Urine filter membrane photographed through a 4× microscope objective.
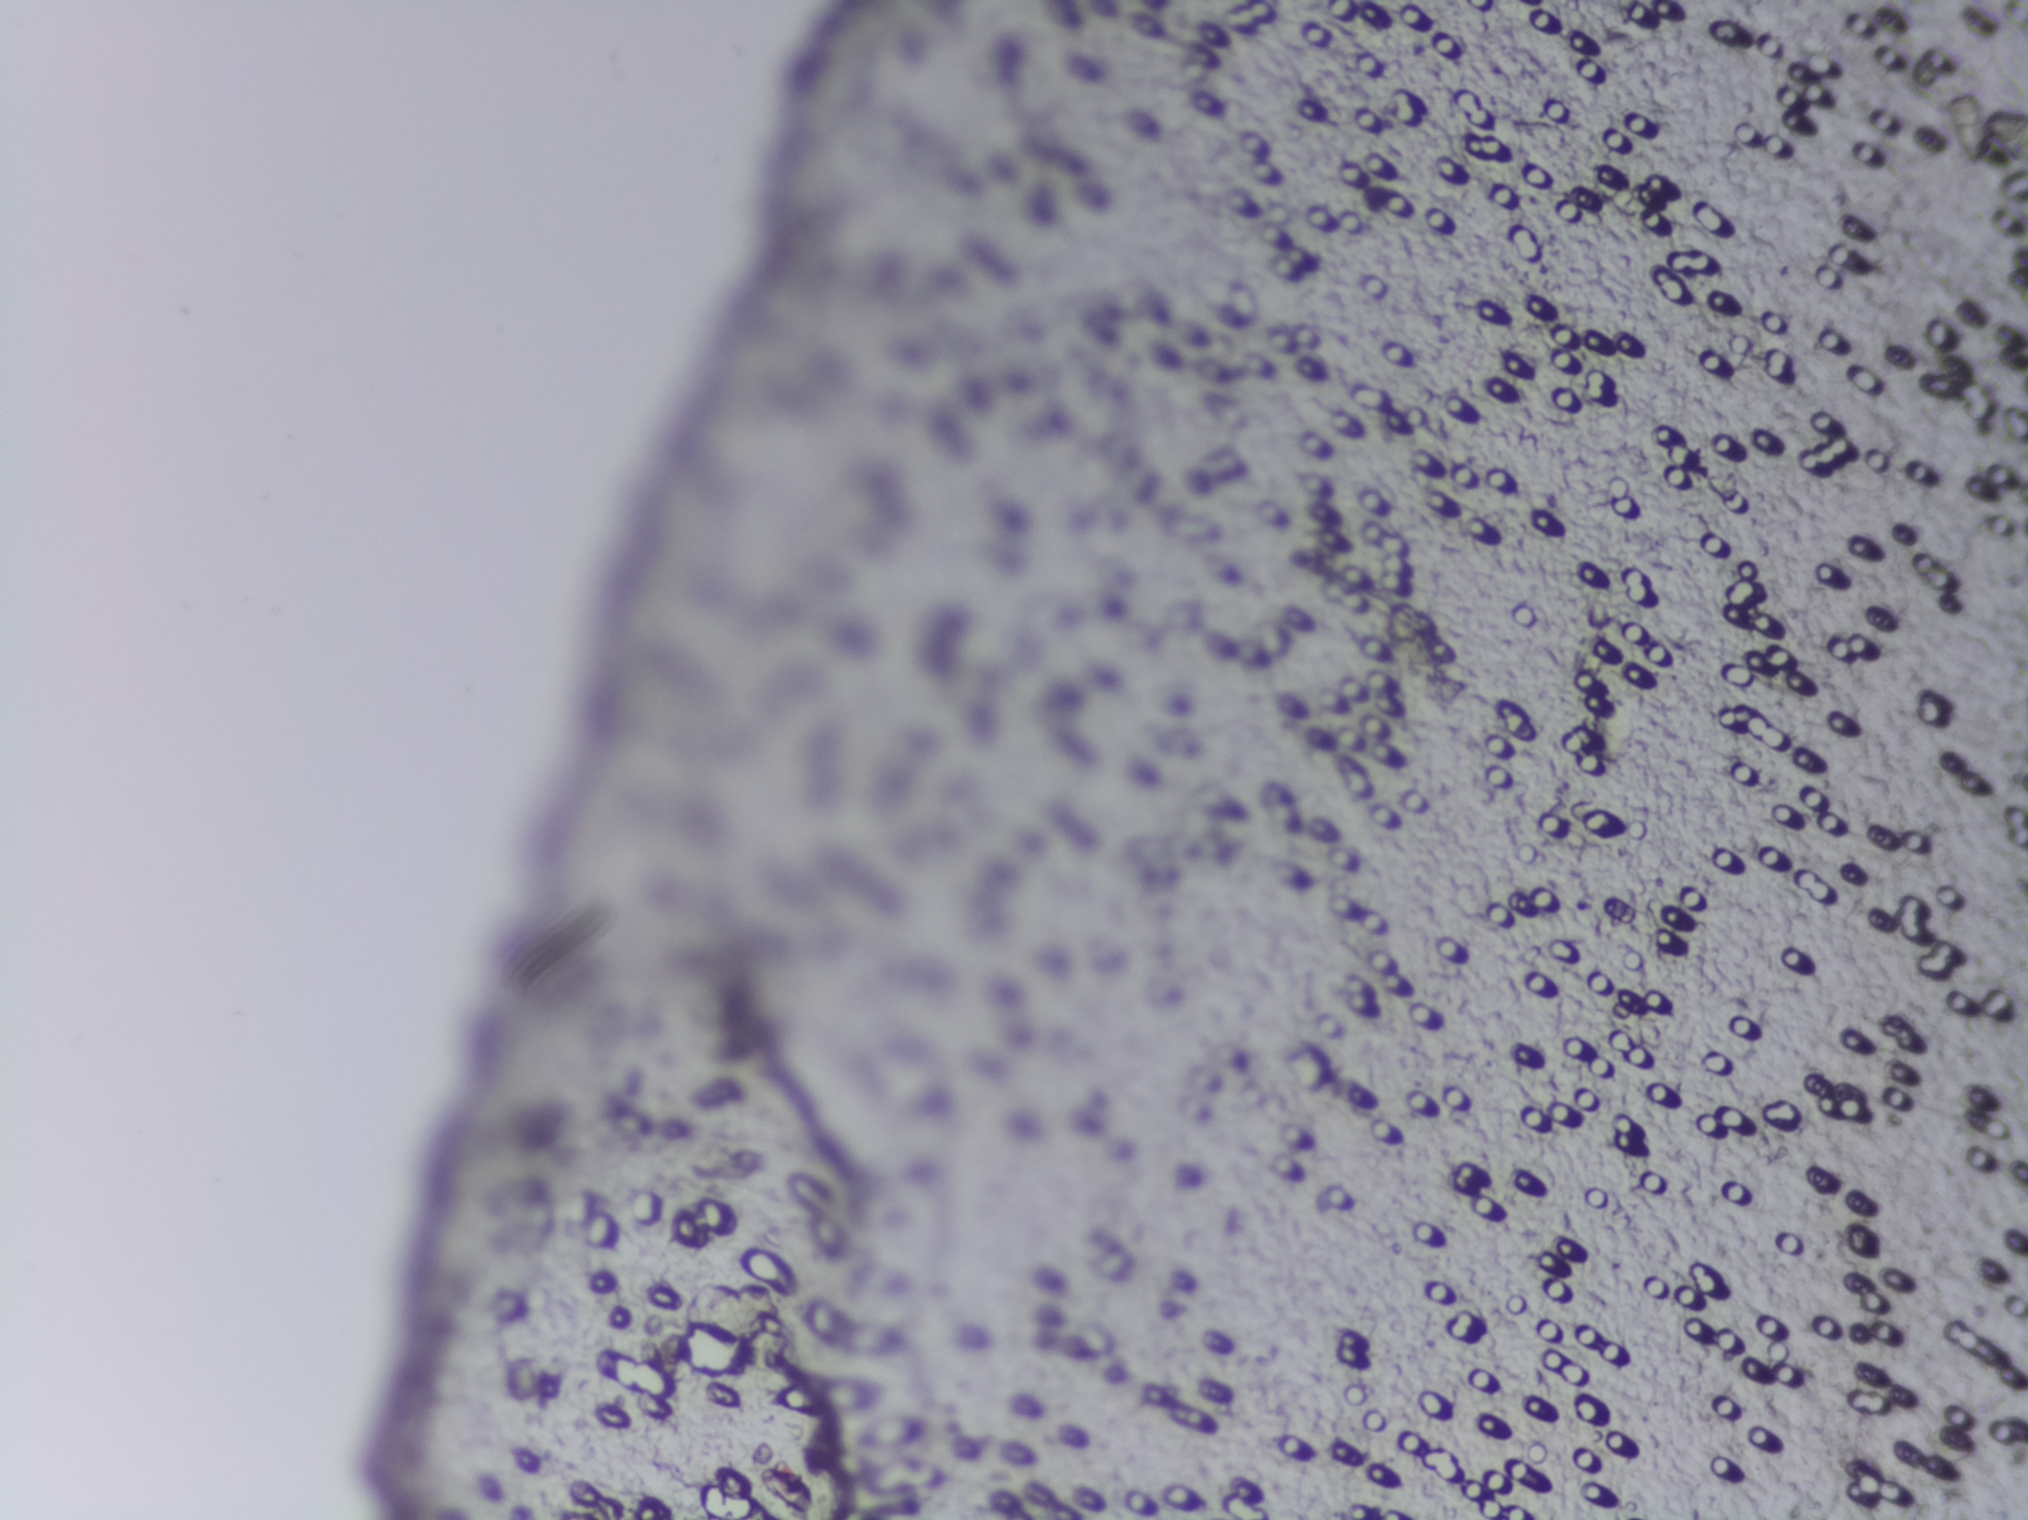
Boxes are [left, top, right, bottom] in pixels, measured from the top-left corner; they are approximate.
The expert annotation outlines no Schistosoma egg in this image.